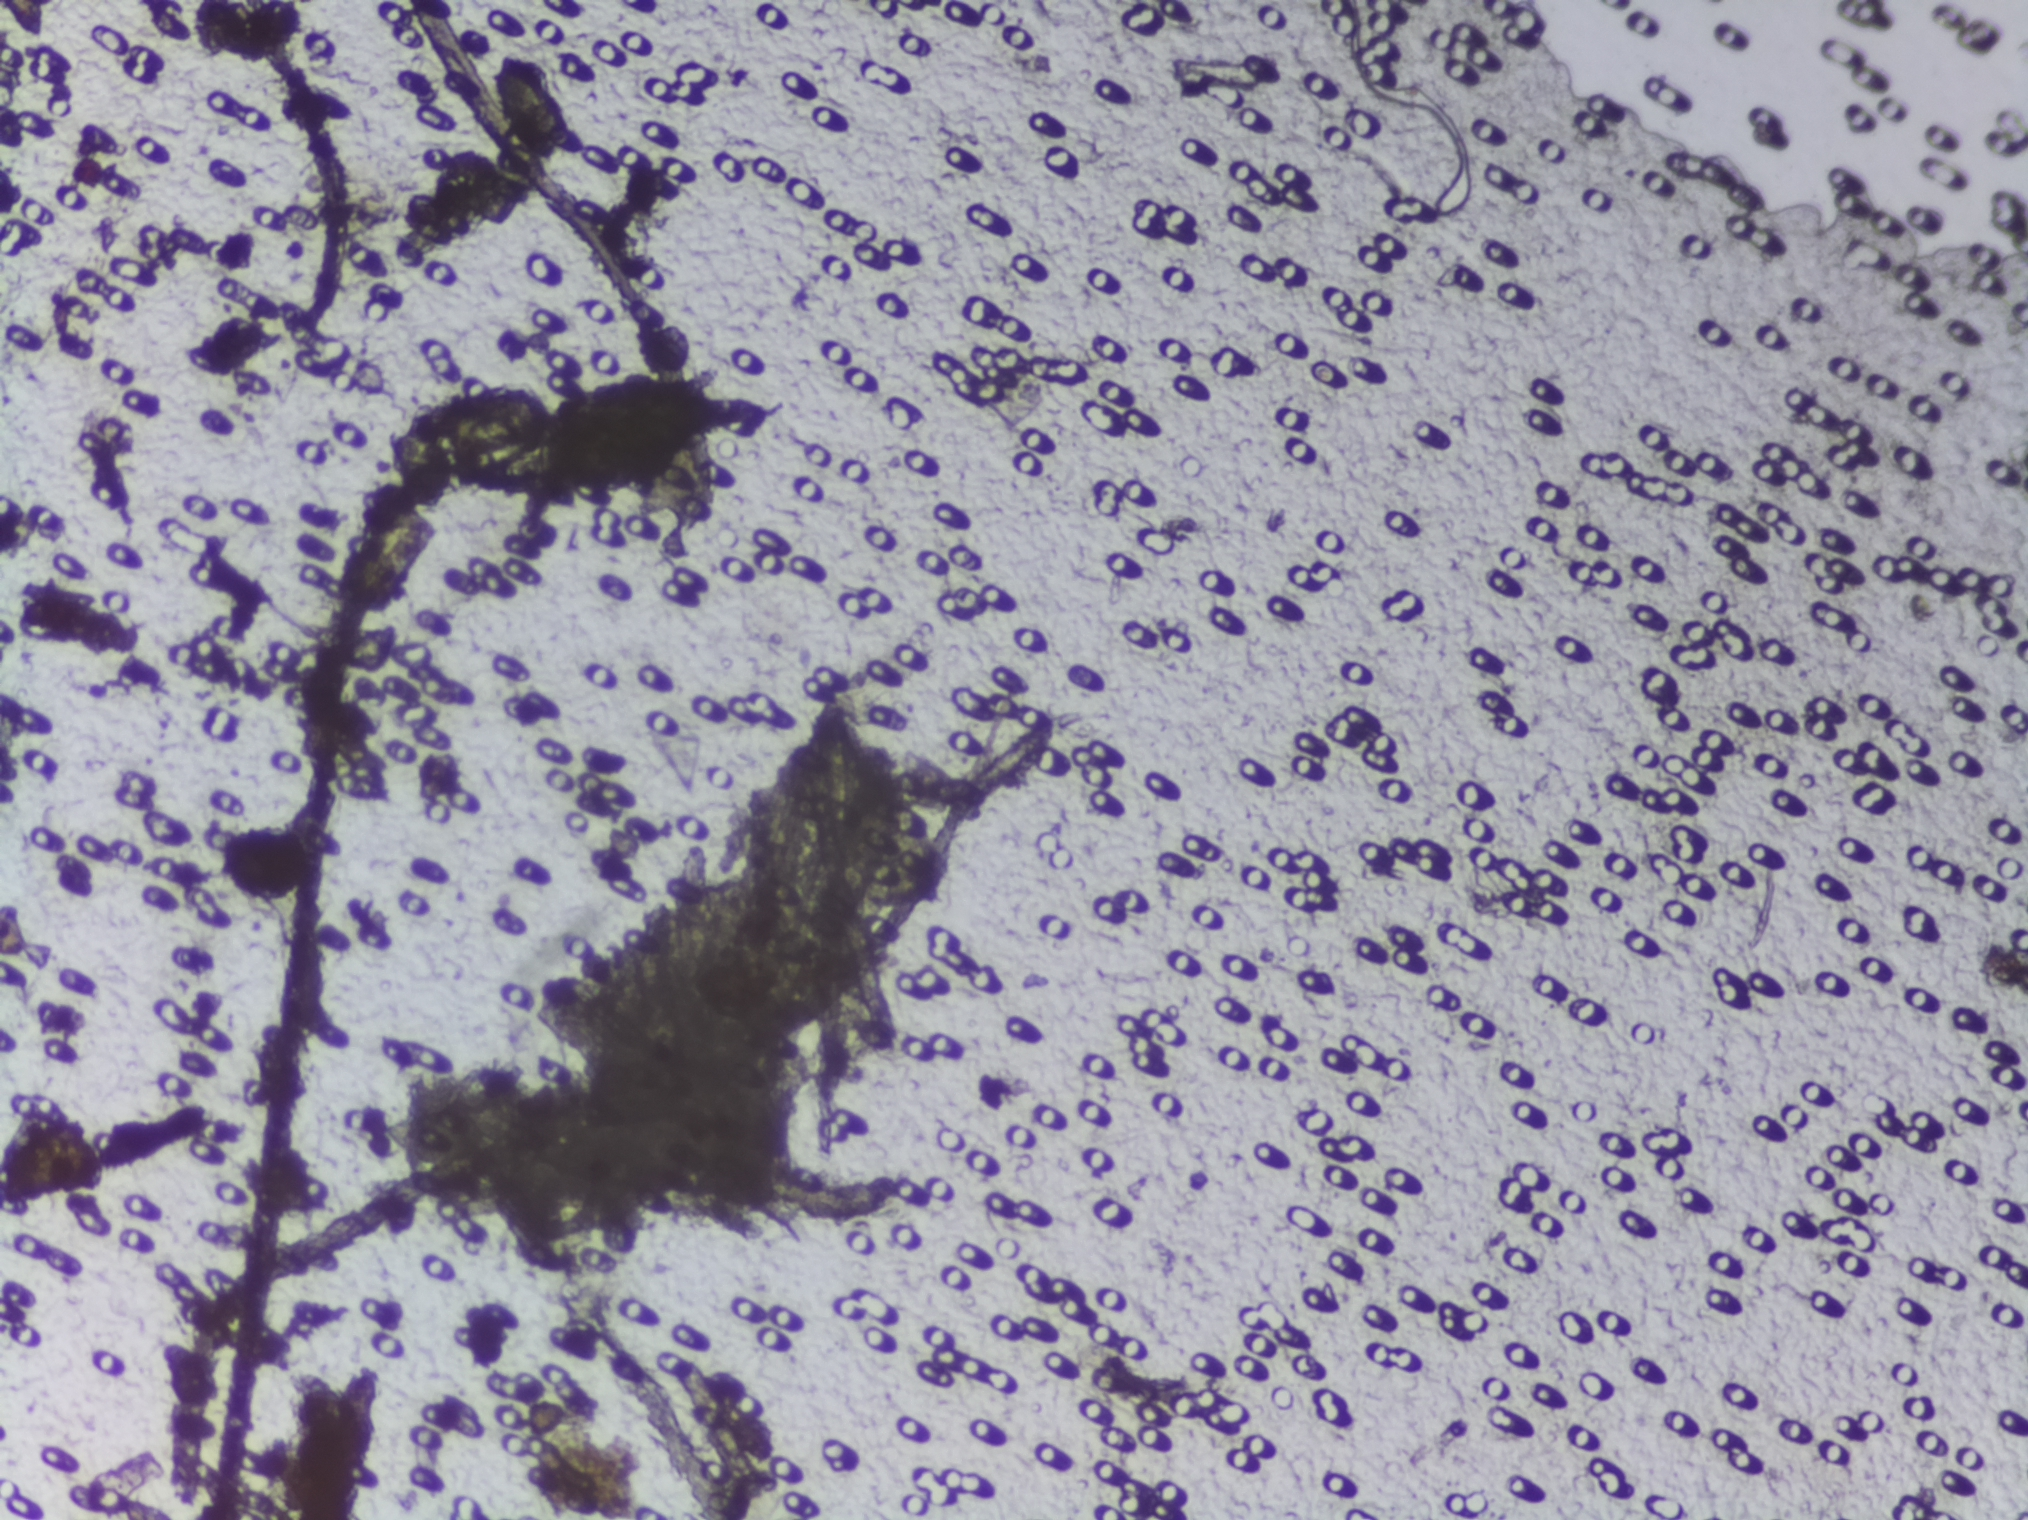
One field of view of a urine filter membrane, 4× objective, 2028 × 1520 pixels.
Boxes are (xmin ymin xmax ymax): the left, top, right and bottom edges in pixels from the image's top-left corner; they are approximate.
Areas outlined as Schistosoma eggs:
1. (xmin=497 ymin=53 xmax=574 ymax=167)
Marked pixels, not the box around them: about 0.2% of the image. A single outlined area may contain several eggs.